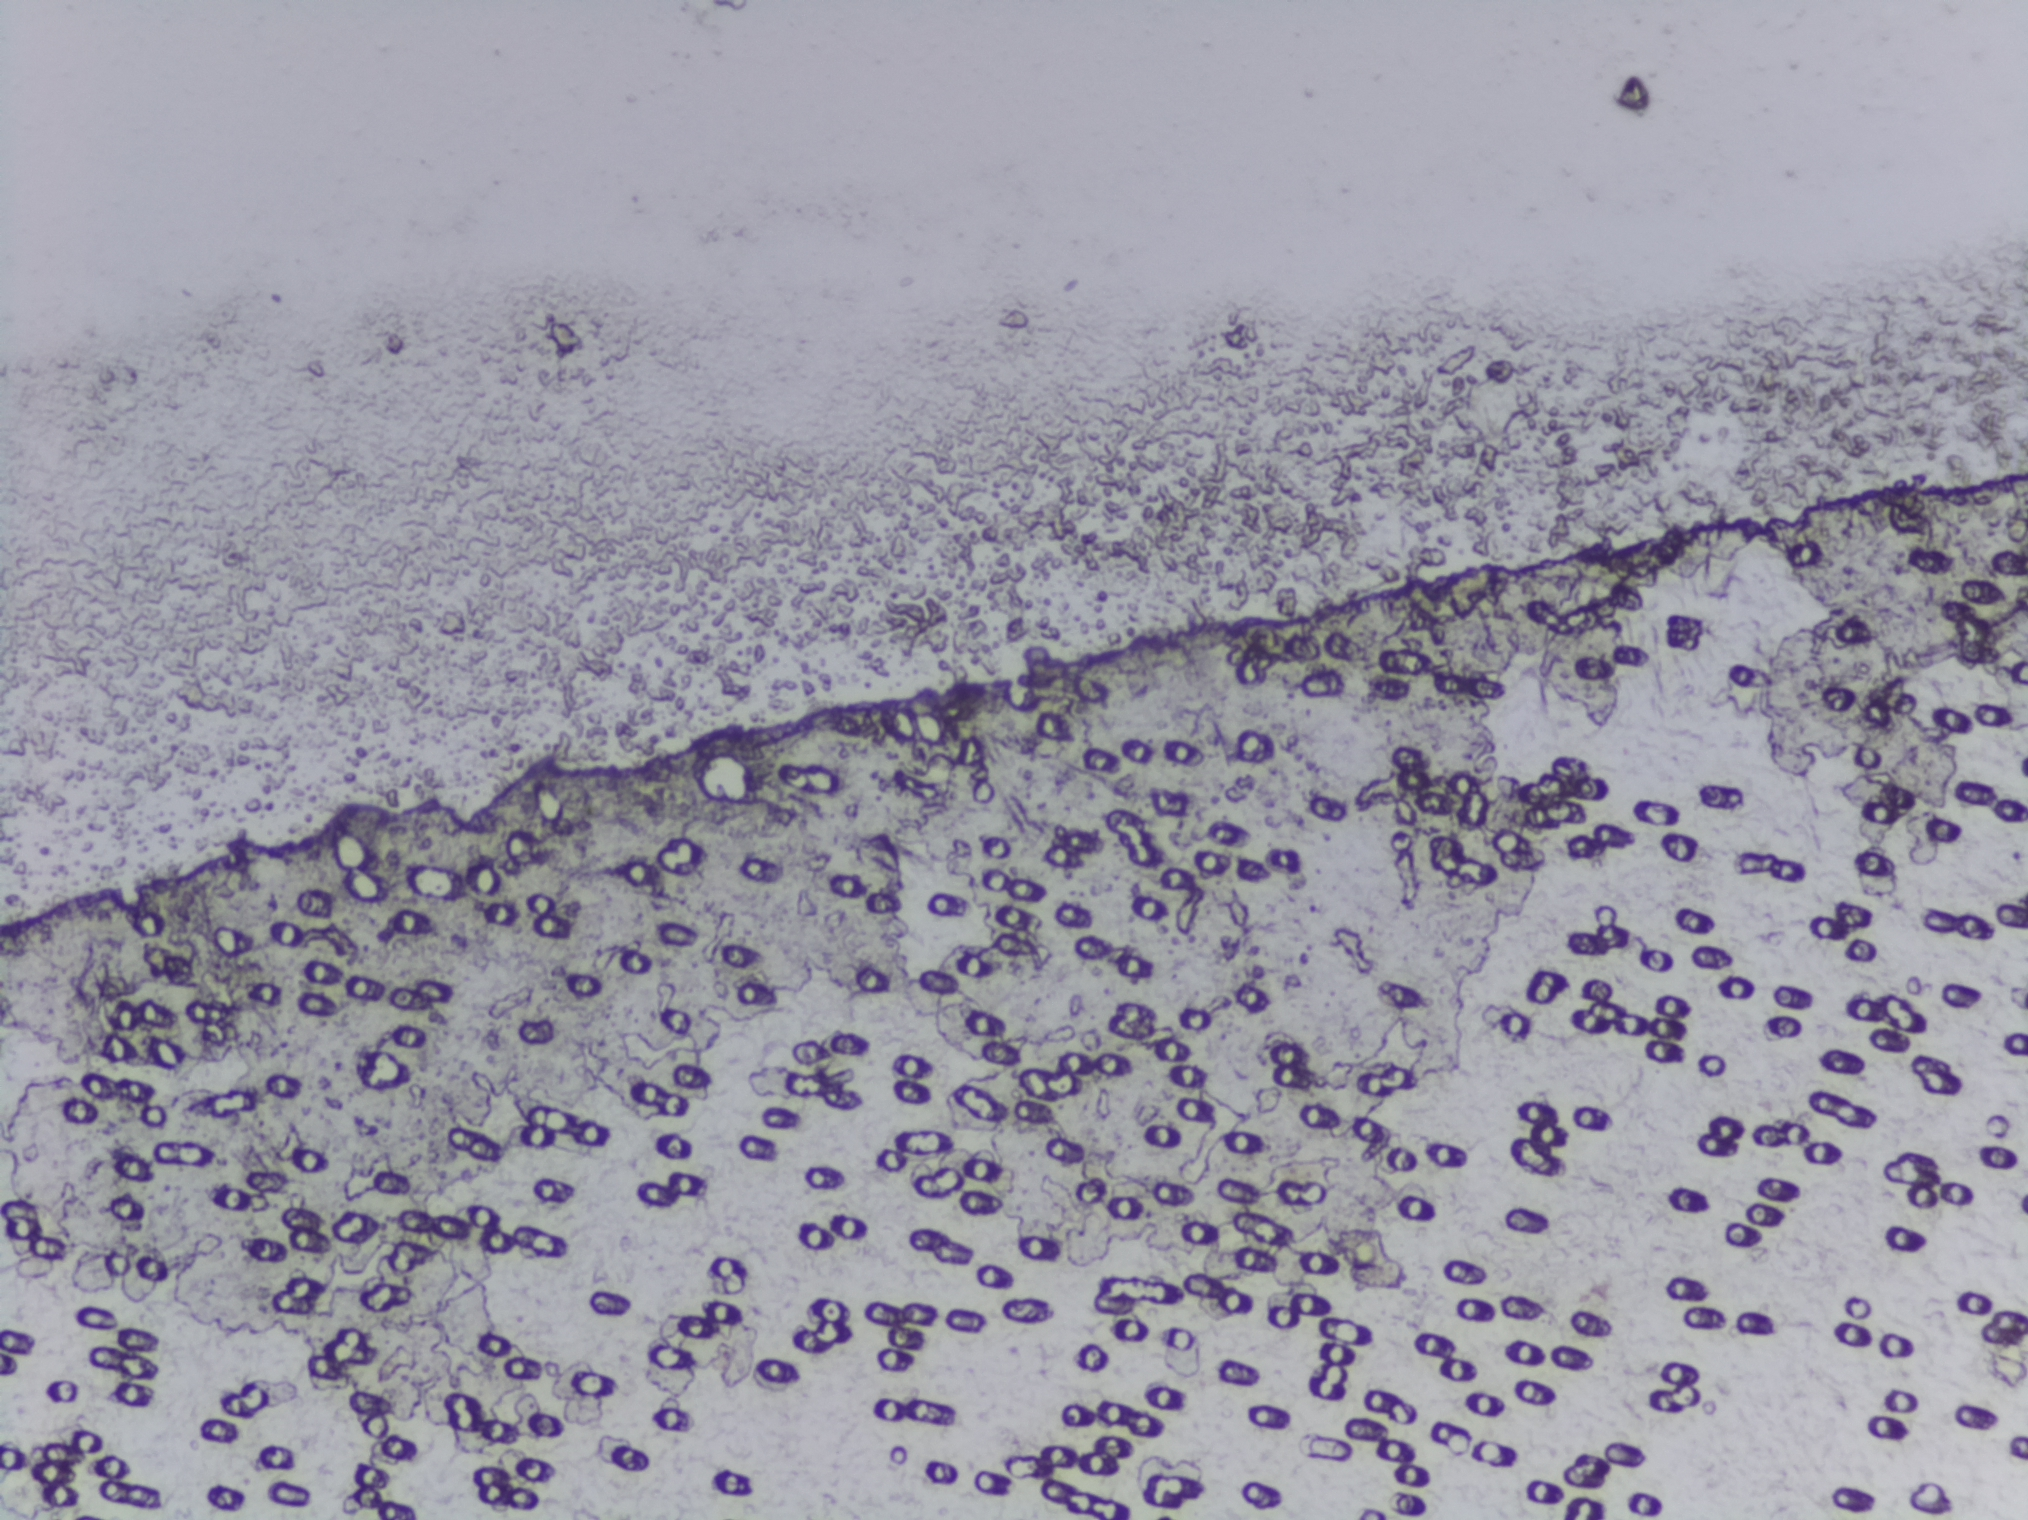
Urine filter membrane photographed through a 4× microscope objective.
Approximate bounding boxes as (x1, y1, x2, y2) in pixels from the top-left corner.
No Schistosoma egg is outlined in this image's expert annotation.